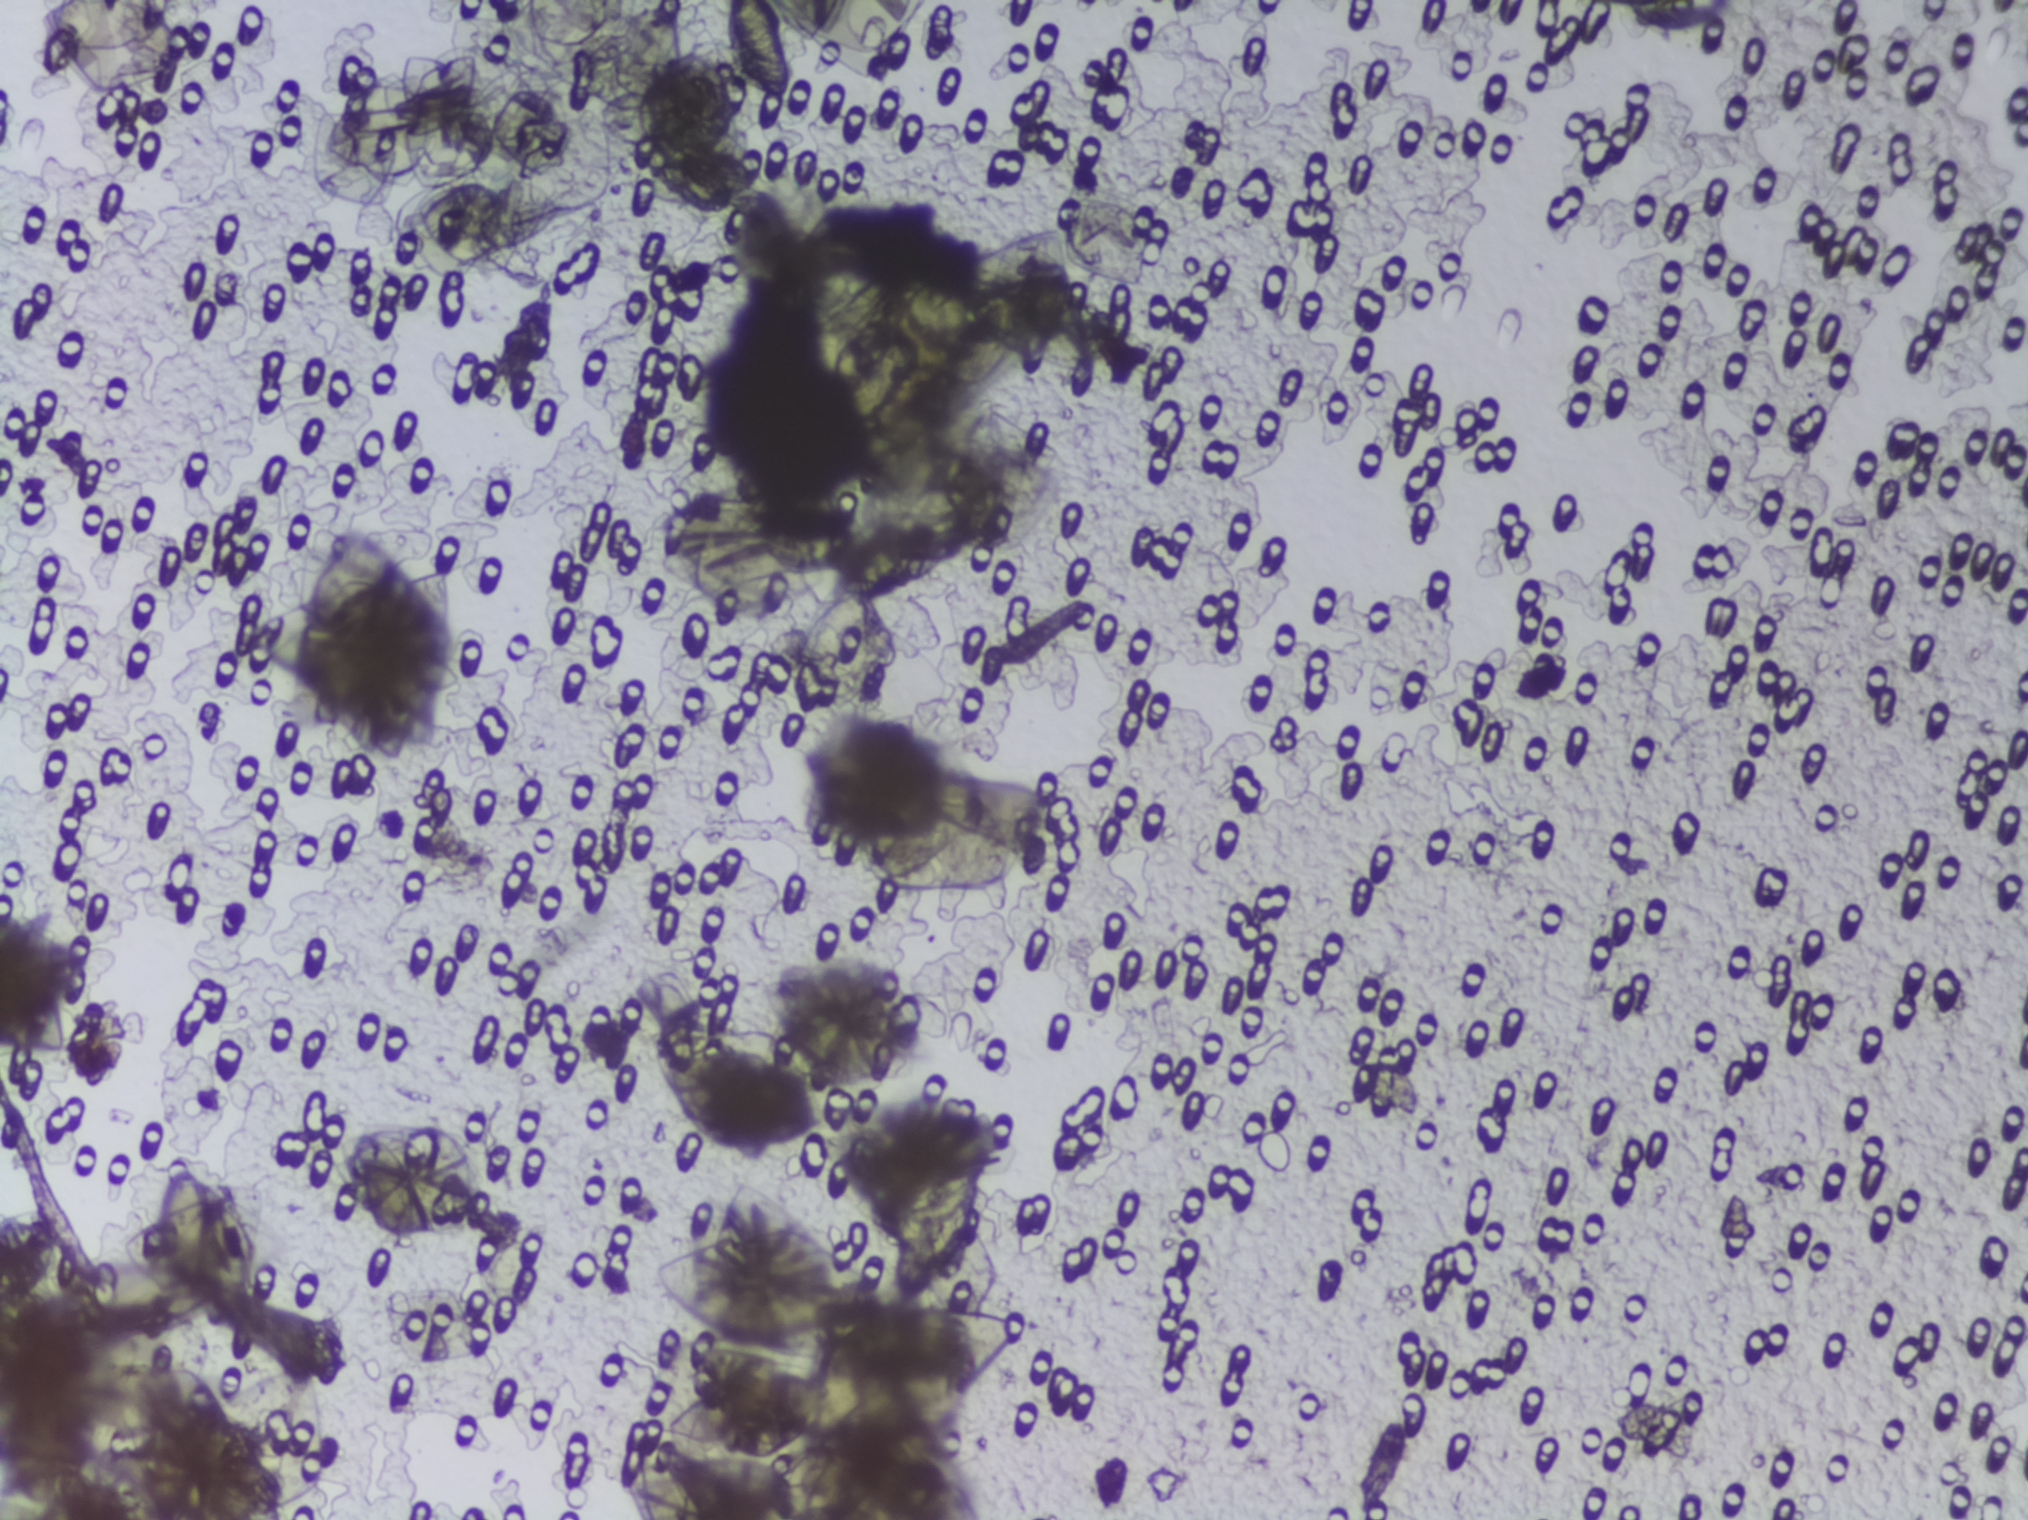
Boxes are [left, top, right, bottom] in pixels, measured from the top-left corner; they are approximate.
Outlined Schistosoma egg areas:
1. [723, 0, 796, 103] (reaching the top edge of the frame)
An outlined area can hold more than one egg.
Photograph from an automated digital microscope: urine filter membrane, 4× objective.